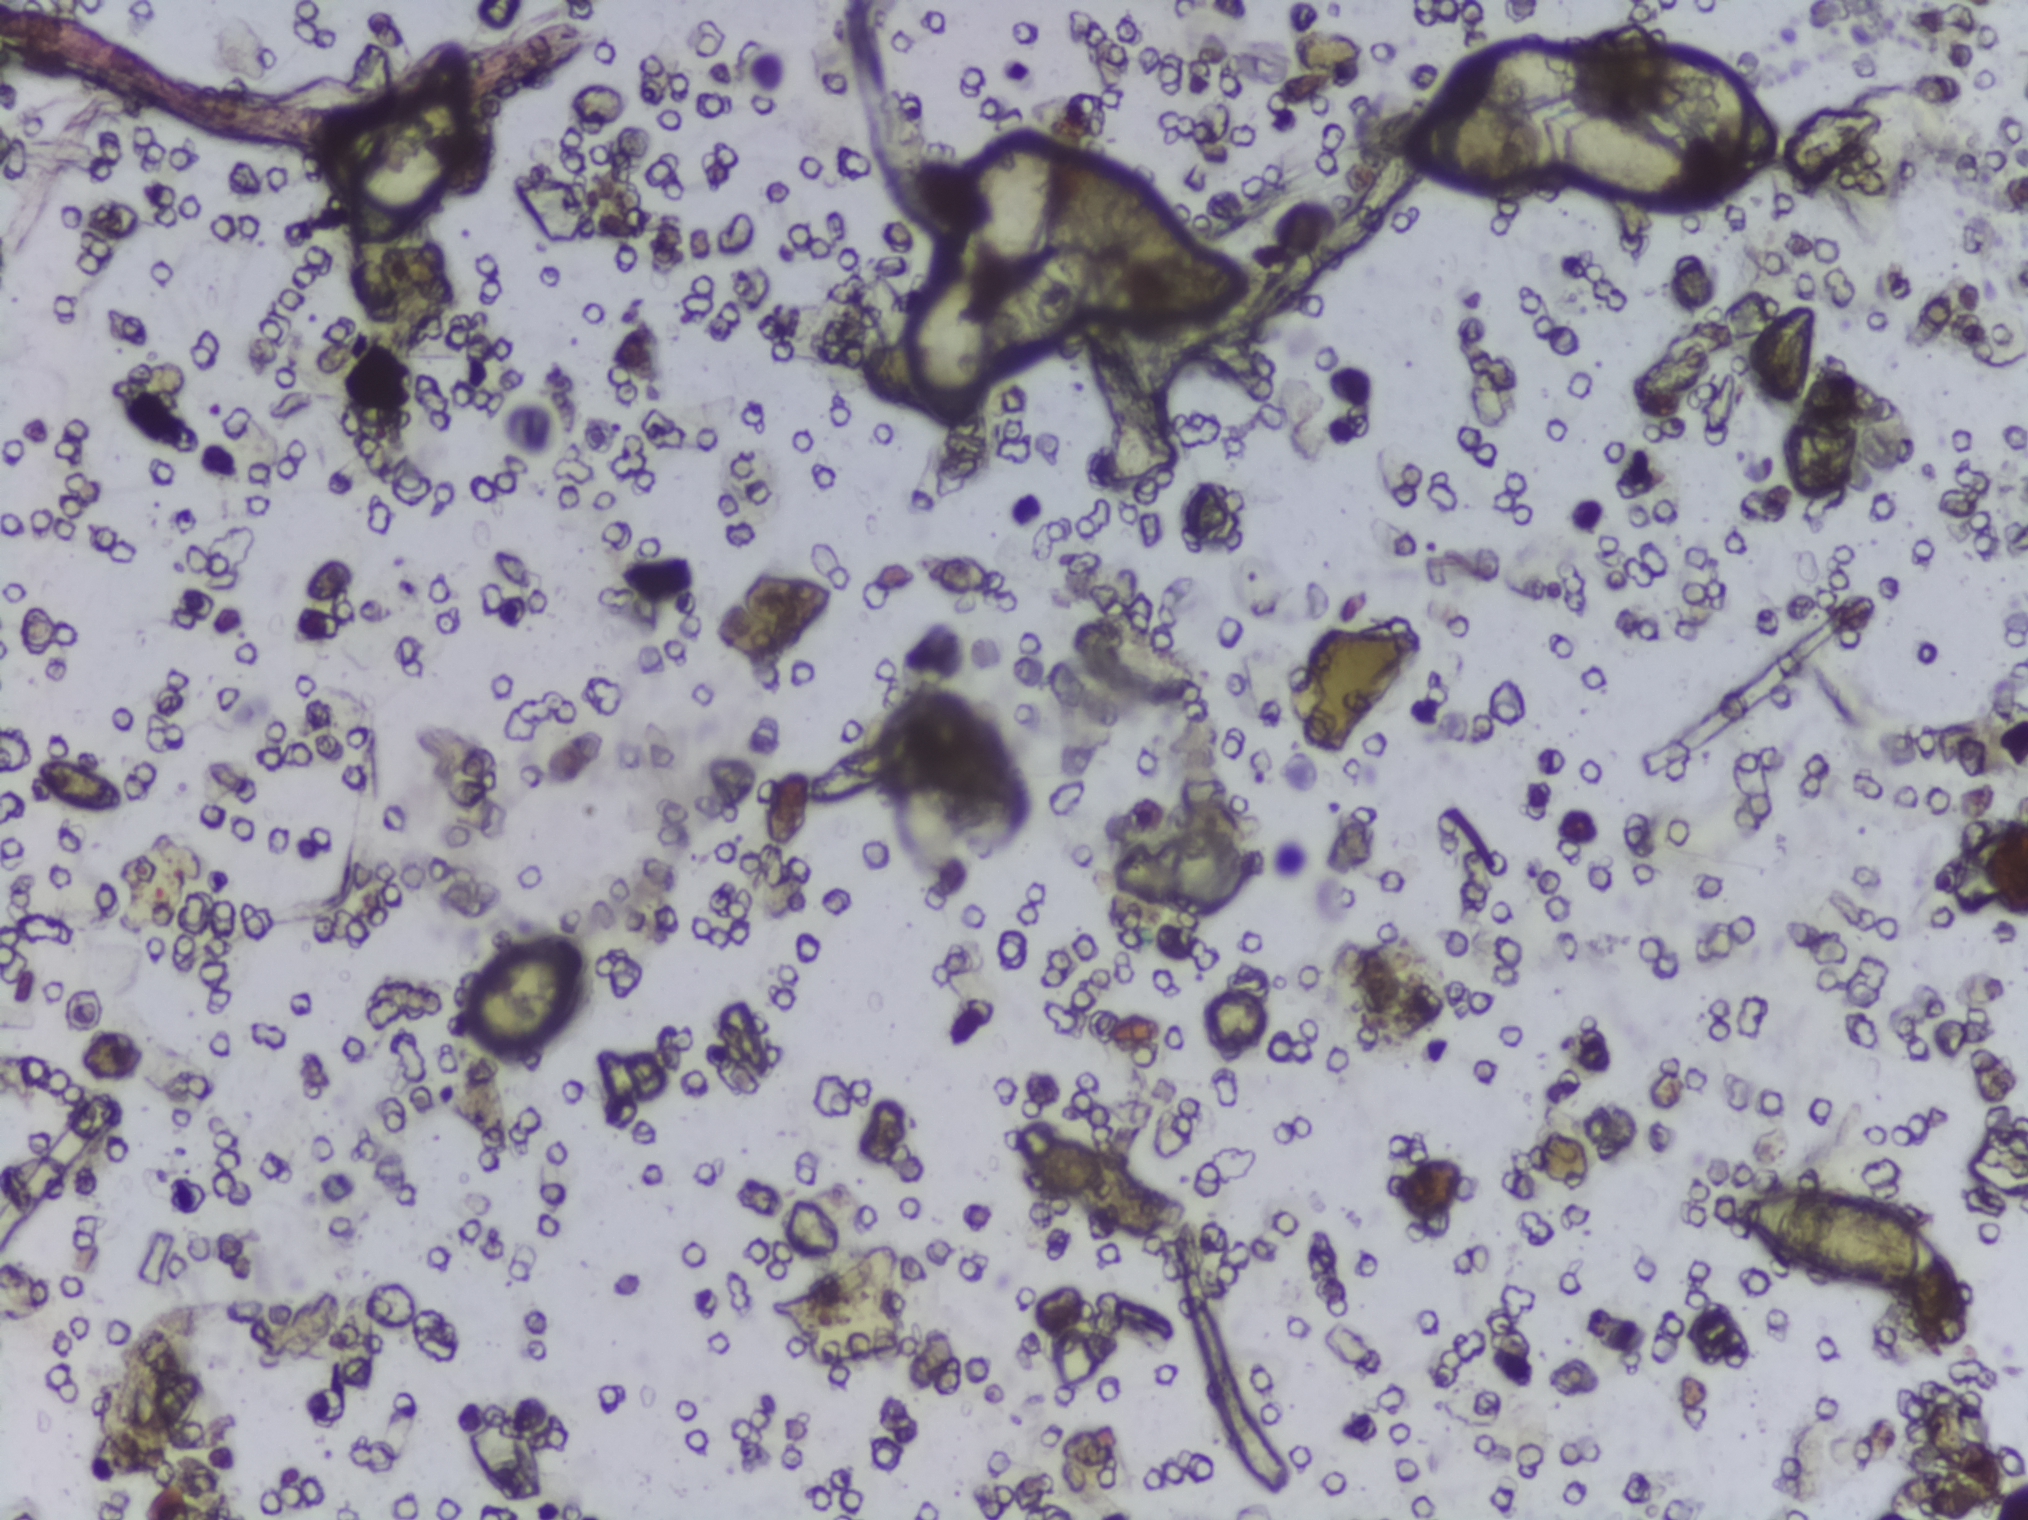
Urine filtration membrane under a 4× objective, photographed by an automated digital microscope. The image covers about 1.5 × 1.1 mm of the membrane.
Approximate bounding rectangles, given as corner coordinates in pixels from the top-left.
Schistosoma eggs are outlined in the expert annotation at (x1=343, y1=118, x2=431, y2=250); (x1=902, y1=125, x2=1098, y2=433); (x1=1400, y1=39, x2=1705, y2=216); (x1=1622, y1=42, x2=1781, y2=170); (x1=1735, y1=1185, x2=1942, y2=1289). About 3.2% of the image's pixels are marked (the marked pixels themselves, not the boxes around them). An outlined area can hold more than one egg.